One field of view of a urine filter membrane, 4× objective, 2028 × 1520 pixels.
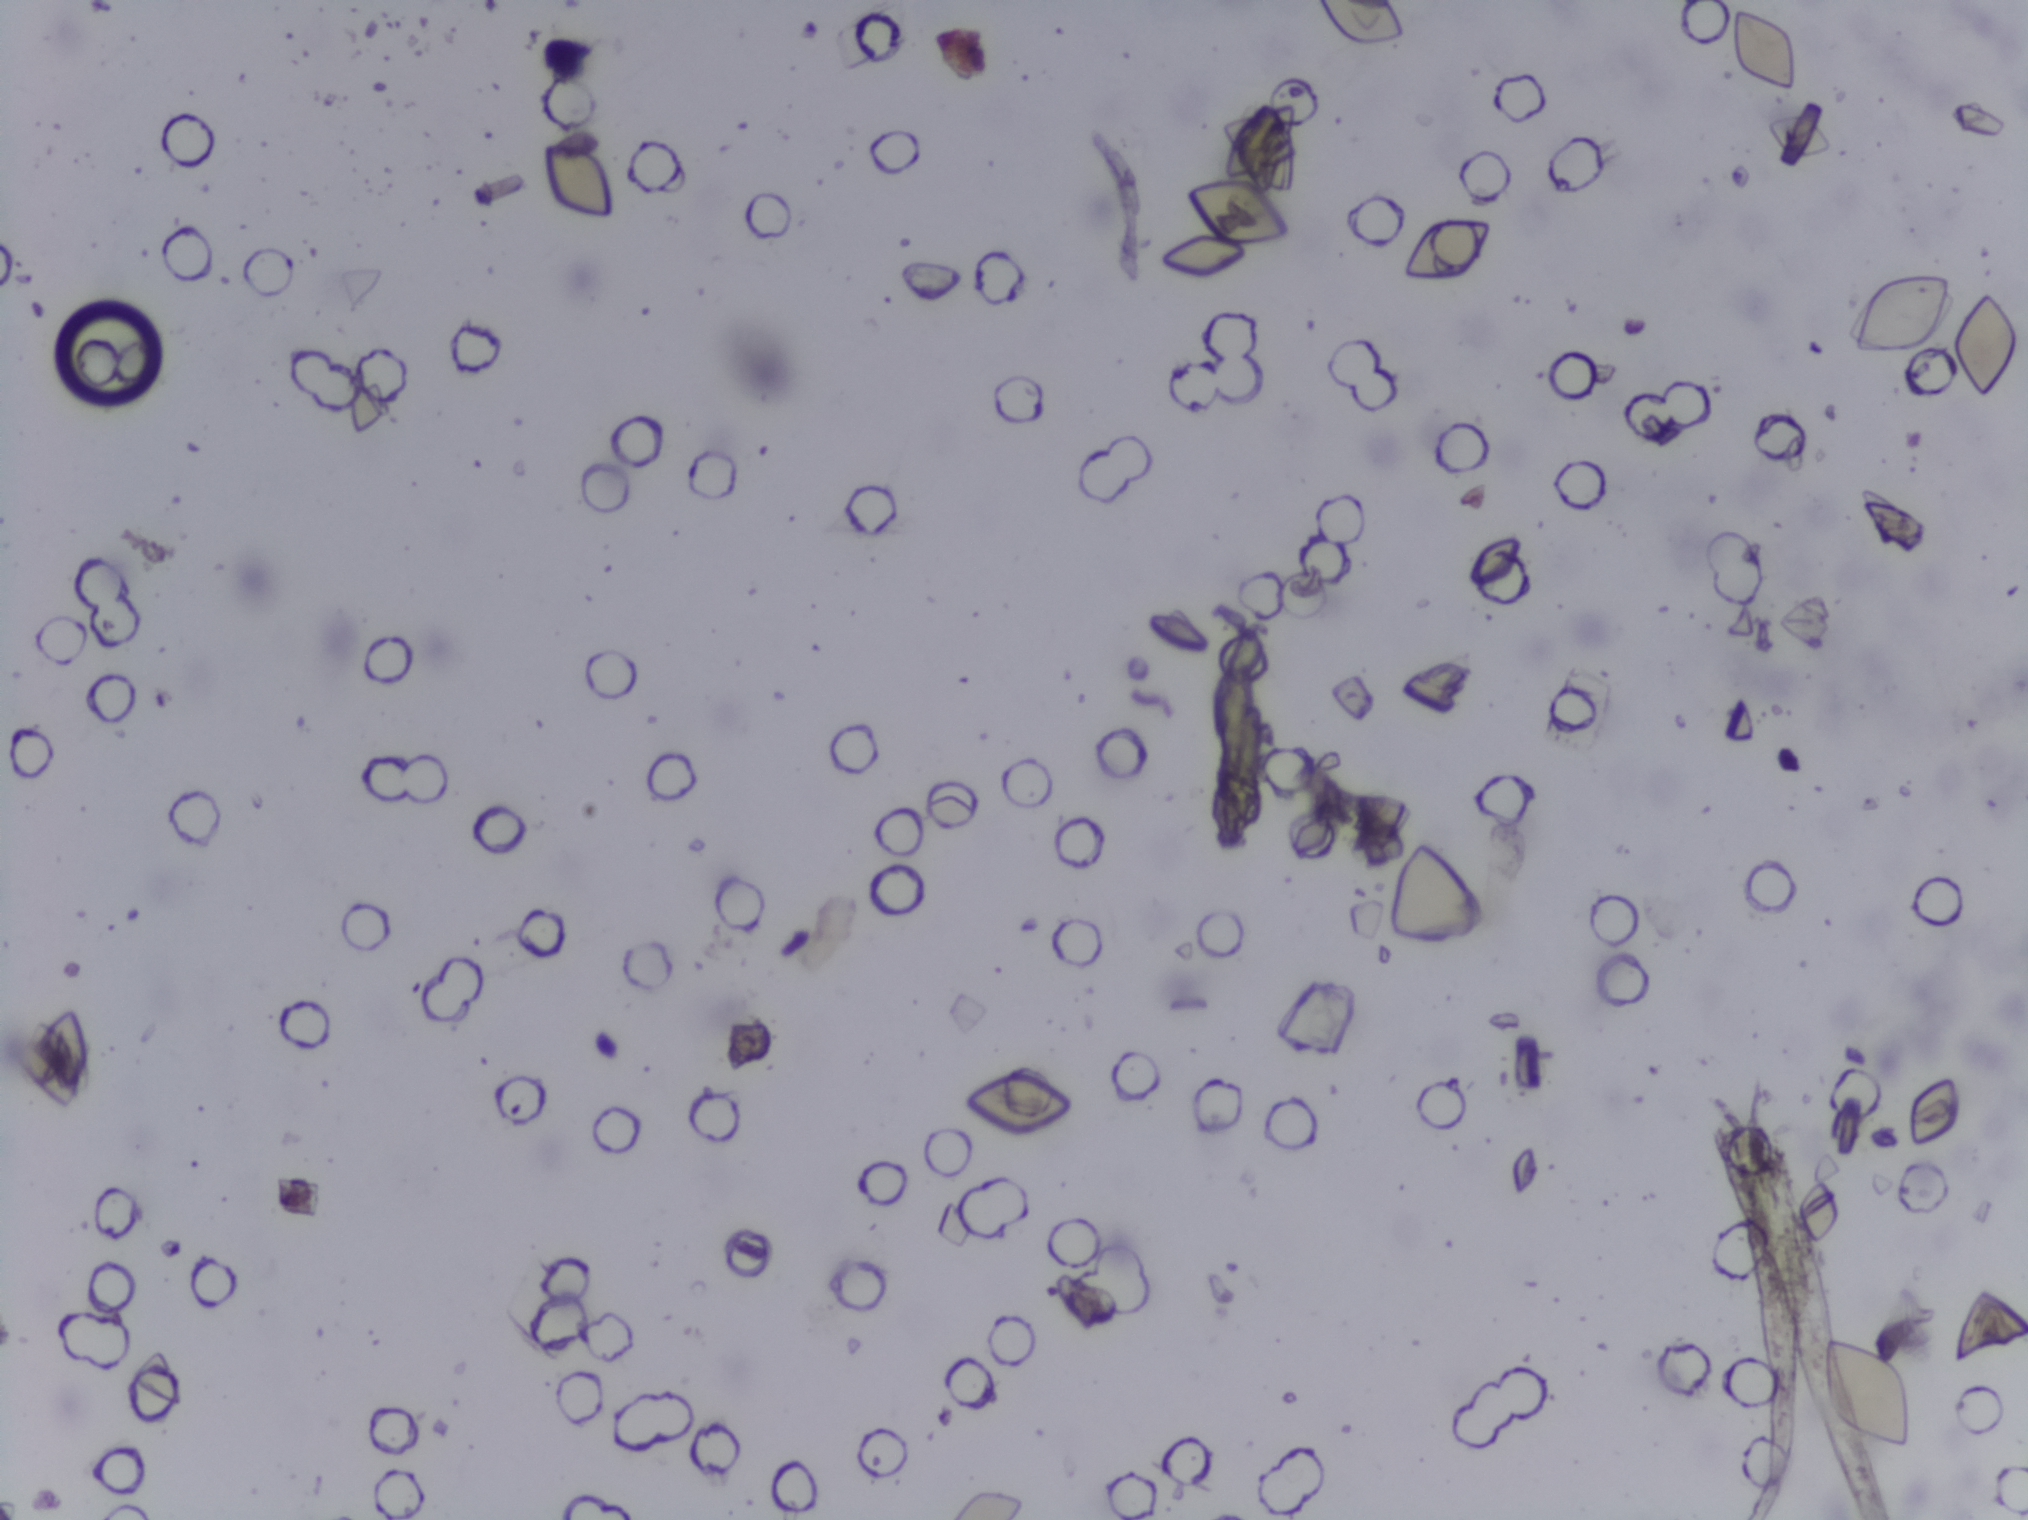
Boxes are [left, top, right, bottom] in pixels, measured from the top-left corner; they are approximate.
No area of this image was outlined as a Schistosoma egg.